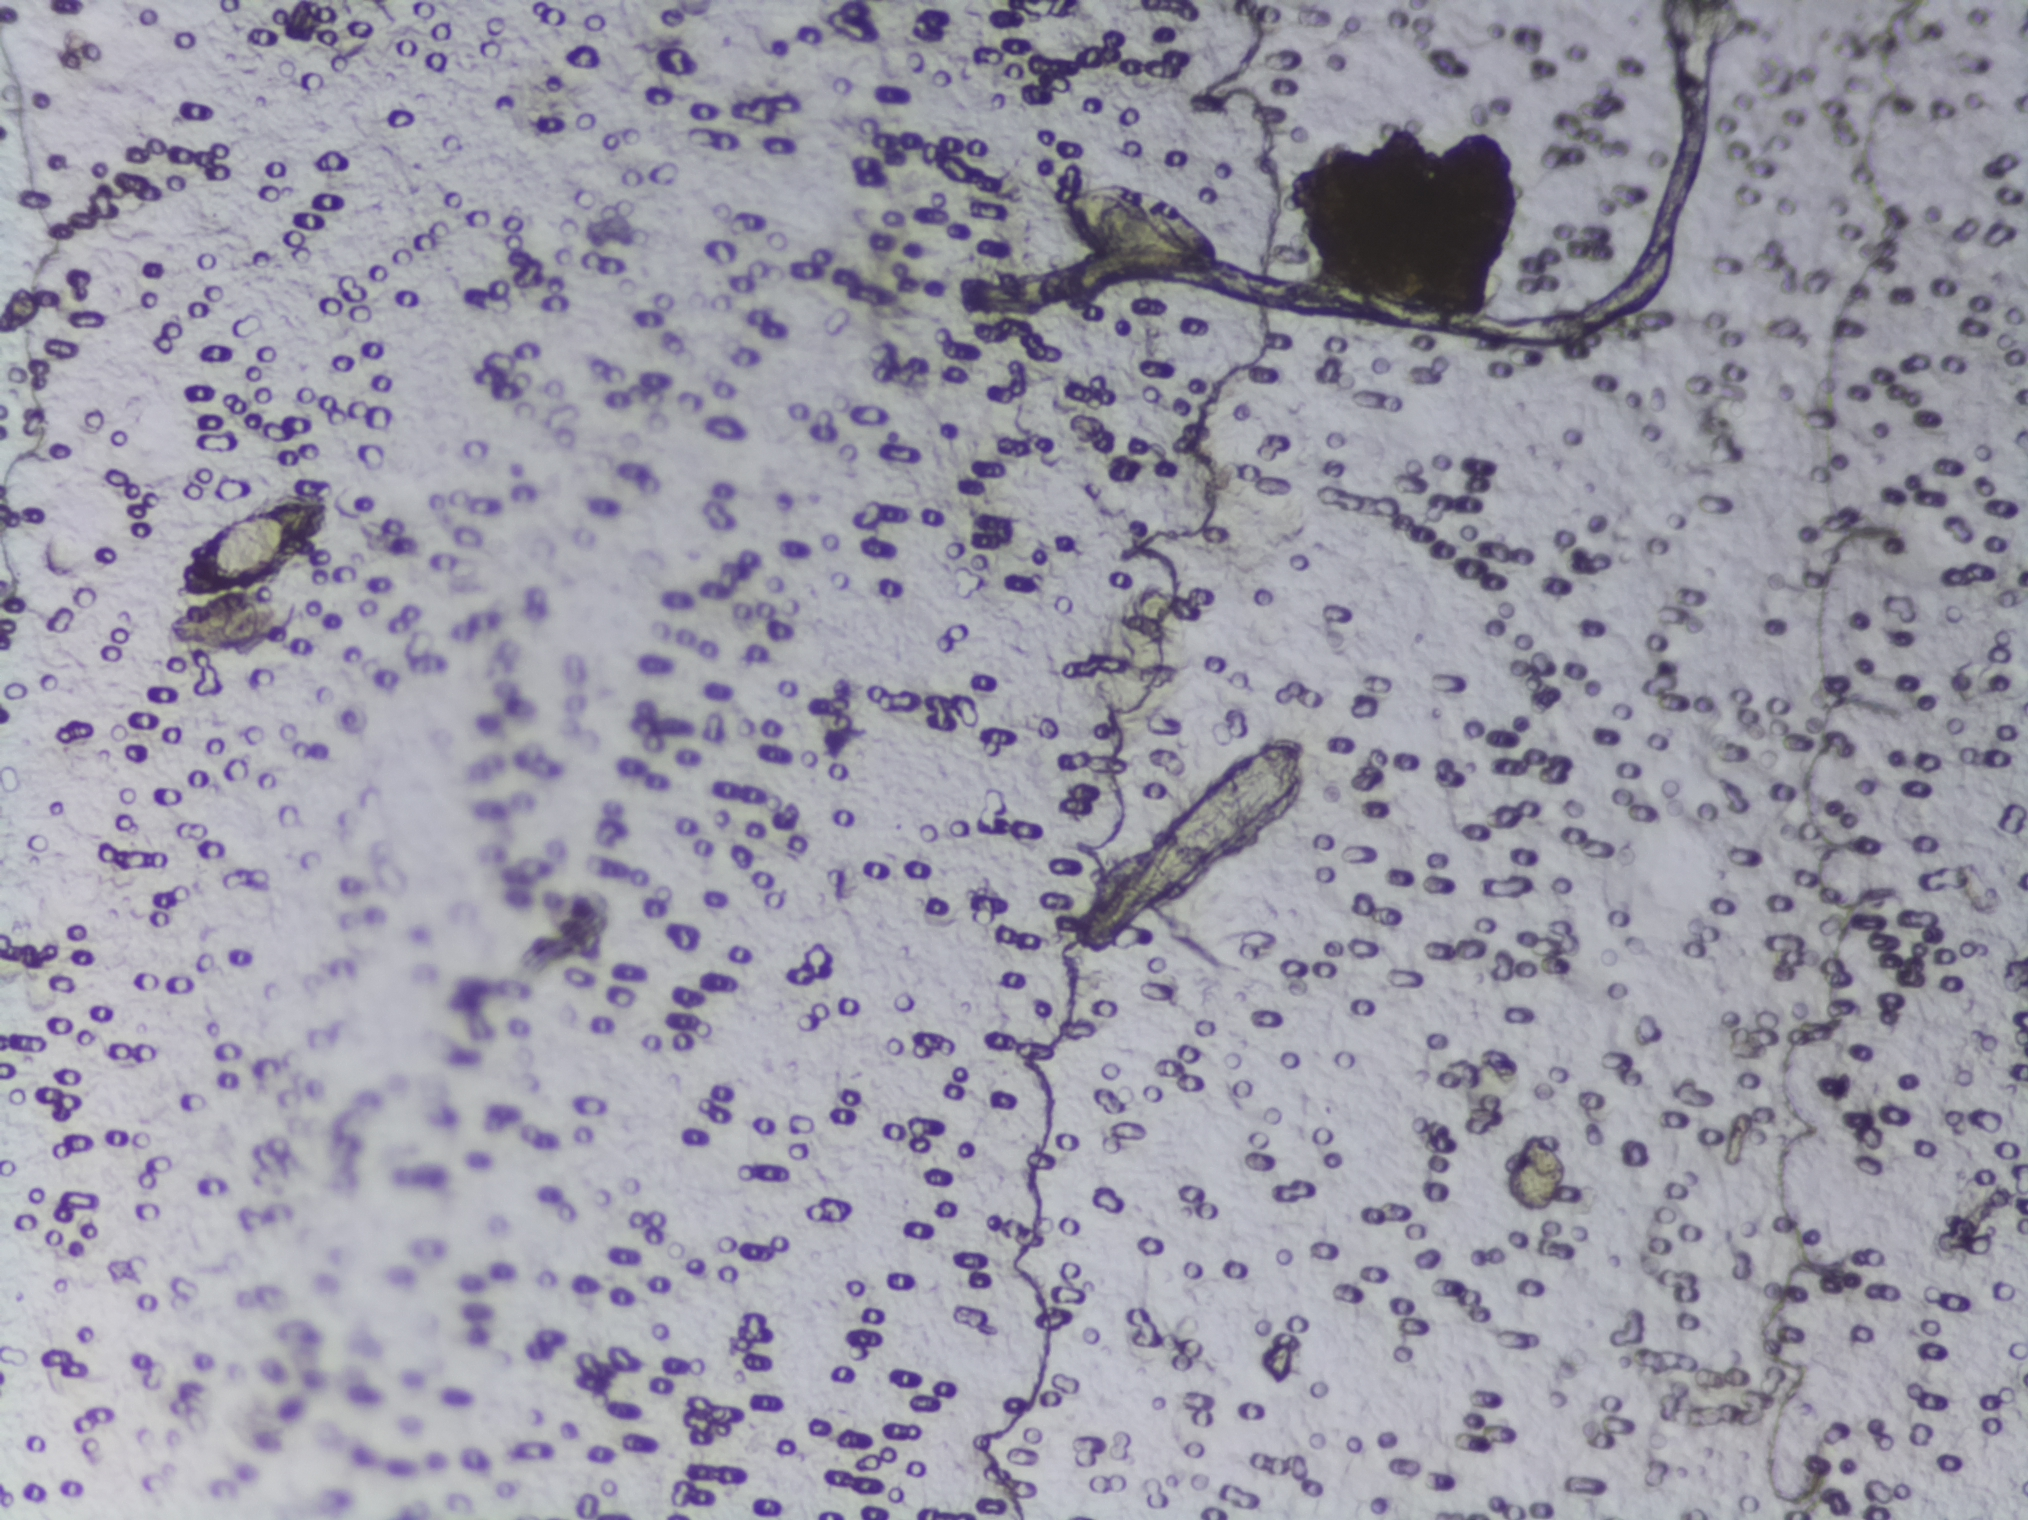
One field of view of a urine filter membrane, 4× objective, 2028 × 1520 pixels.
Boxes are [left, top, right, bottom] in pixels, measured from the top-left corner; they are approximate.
Schistosoma eggs are outlined in the expert annotation at [166, 494, 333, 651] and [1061, 181, 1224, 276] (left to right). An outlined area can hold more than one egg.